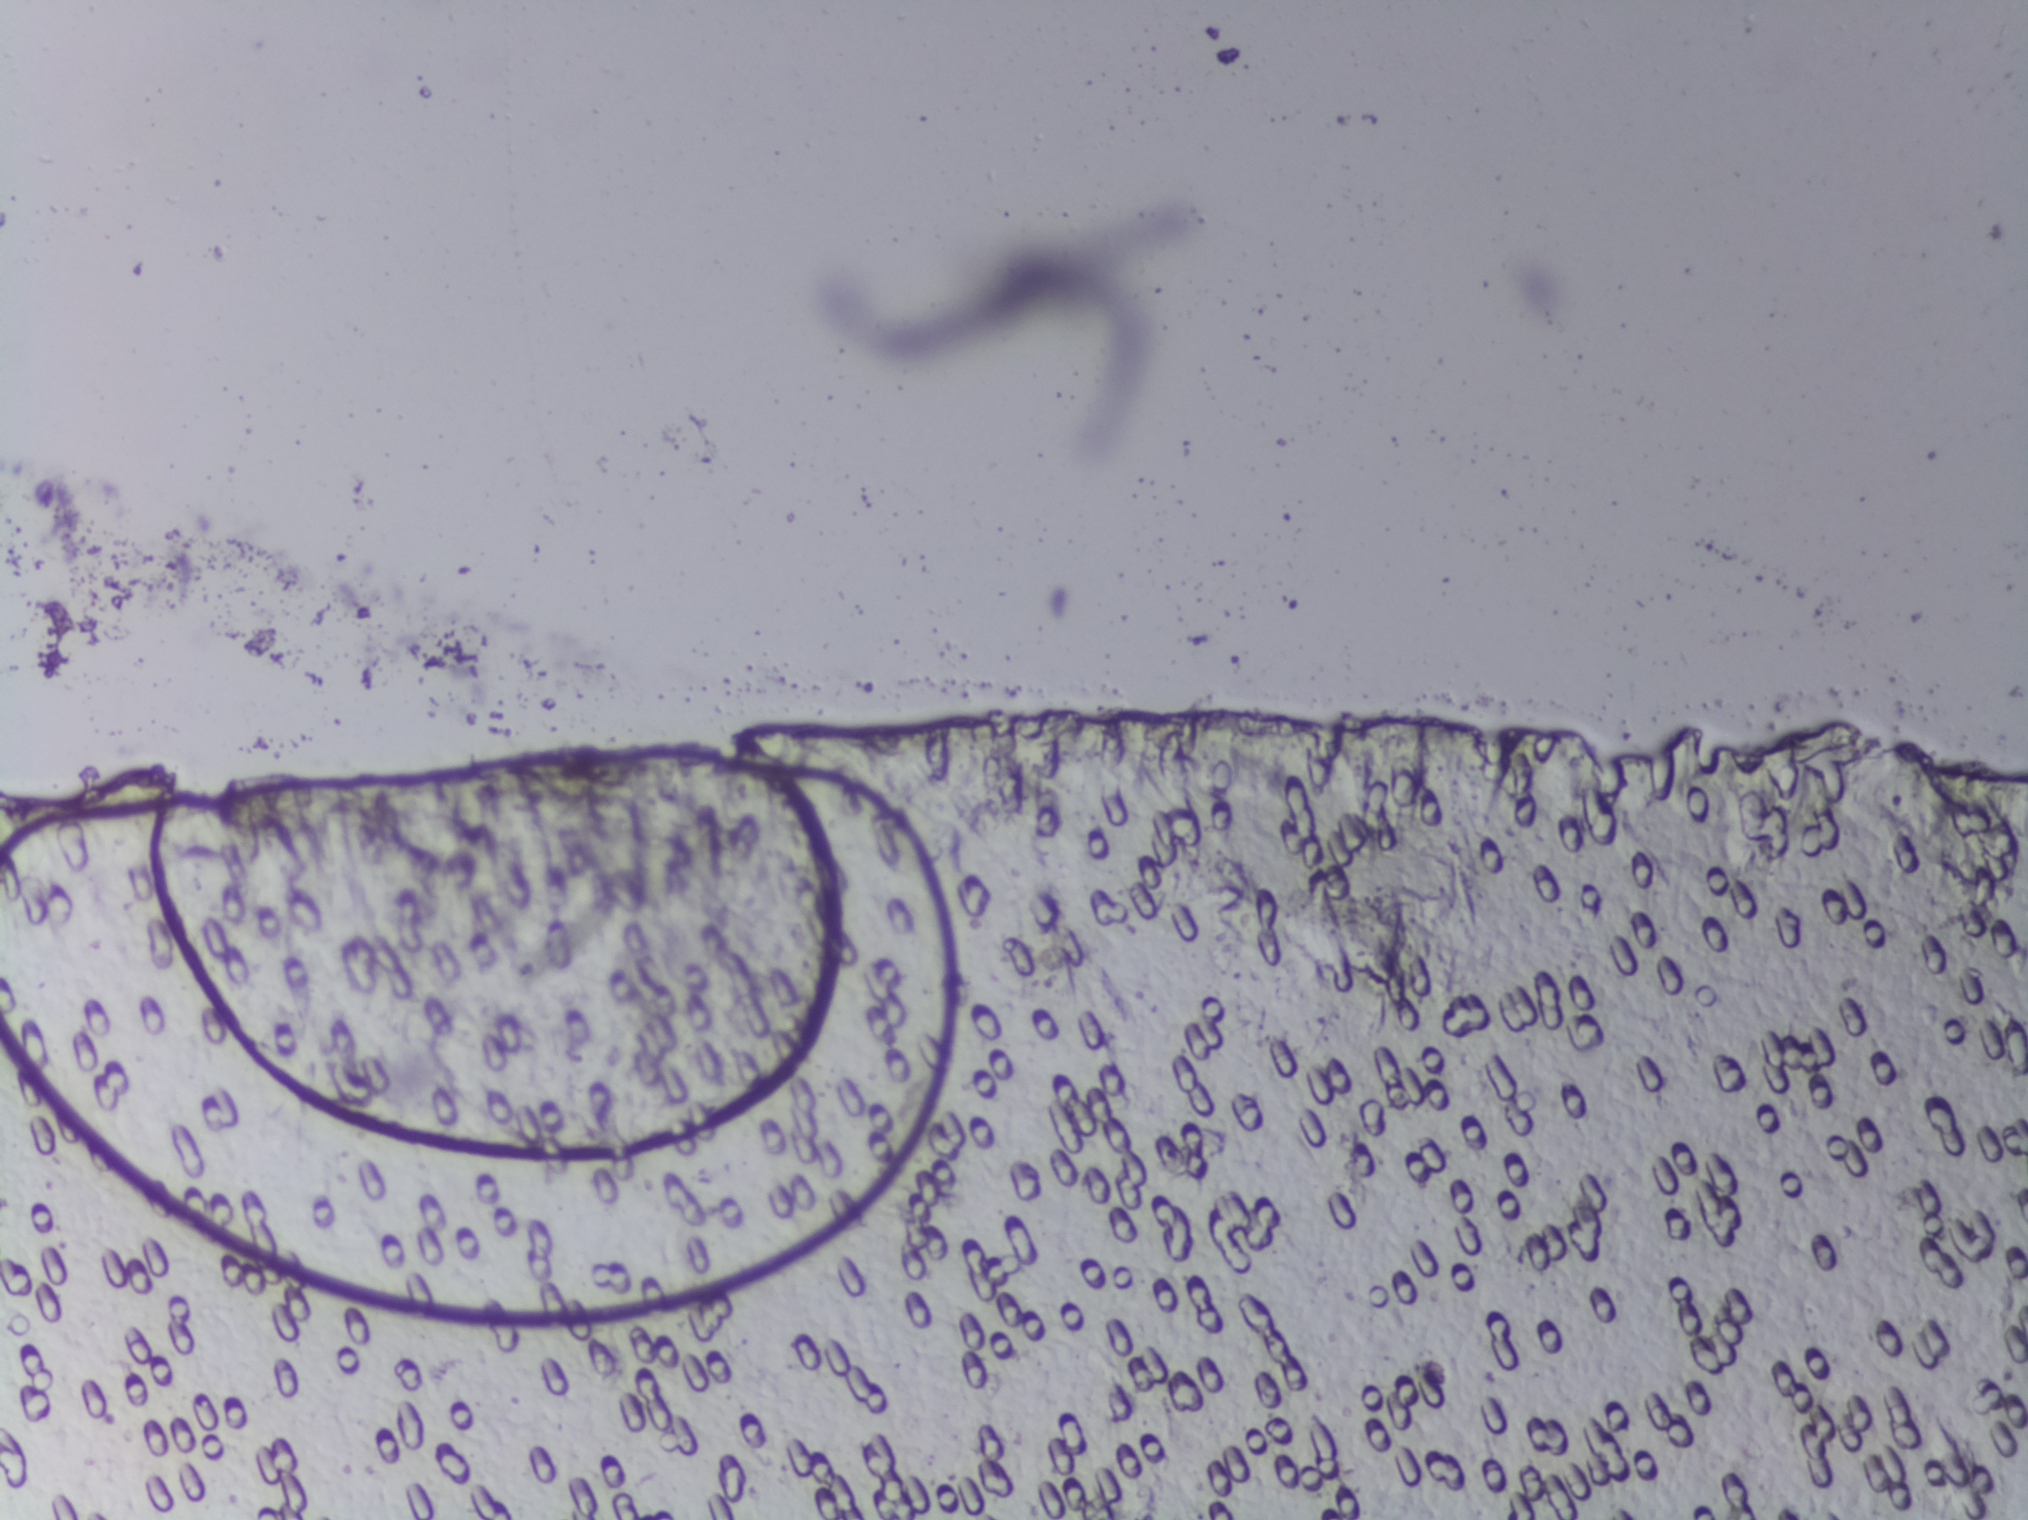
Urine filter membrane photographed through a 4× microscope objective.
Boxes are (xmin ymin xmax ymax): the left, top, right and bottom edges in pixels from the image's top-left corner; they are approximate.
Schistosoma eggs: none outlined.